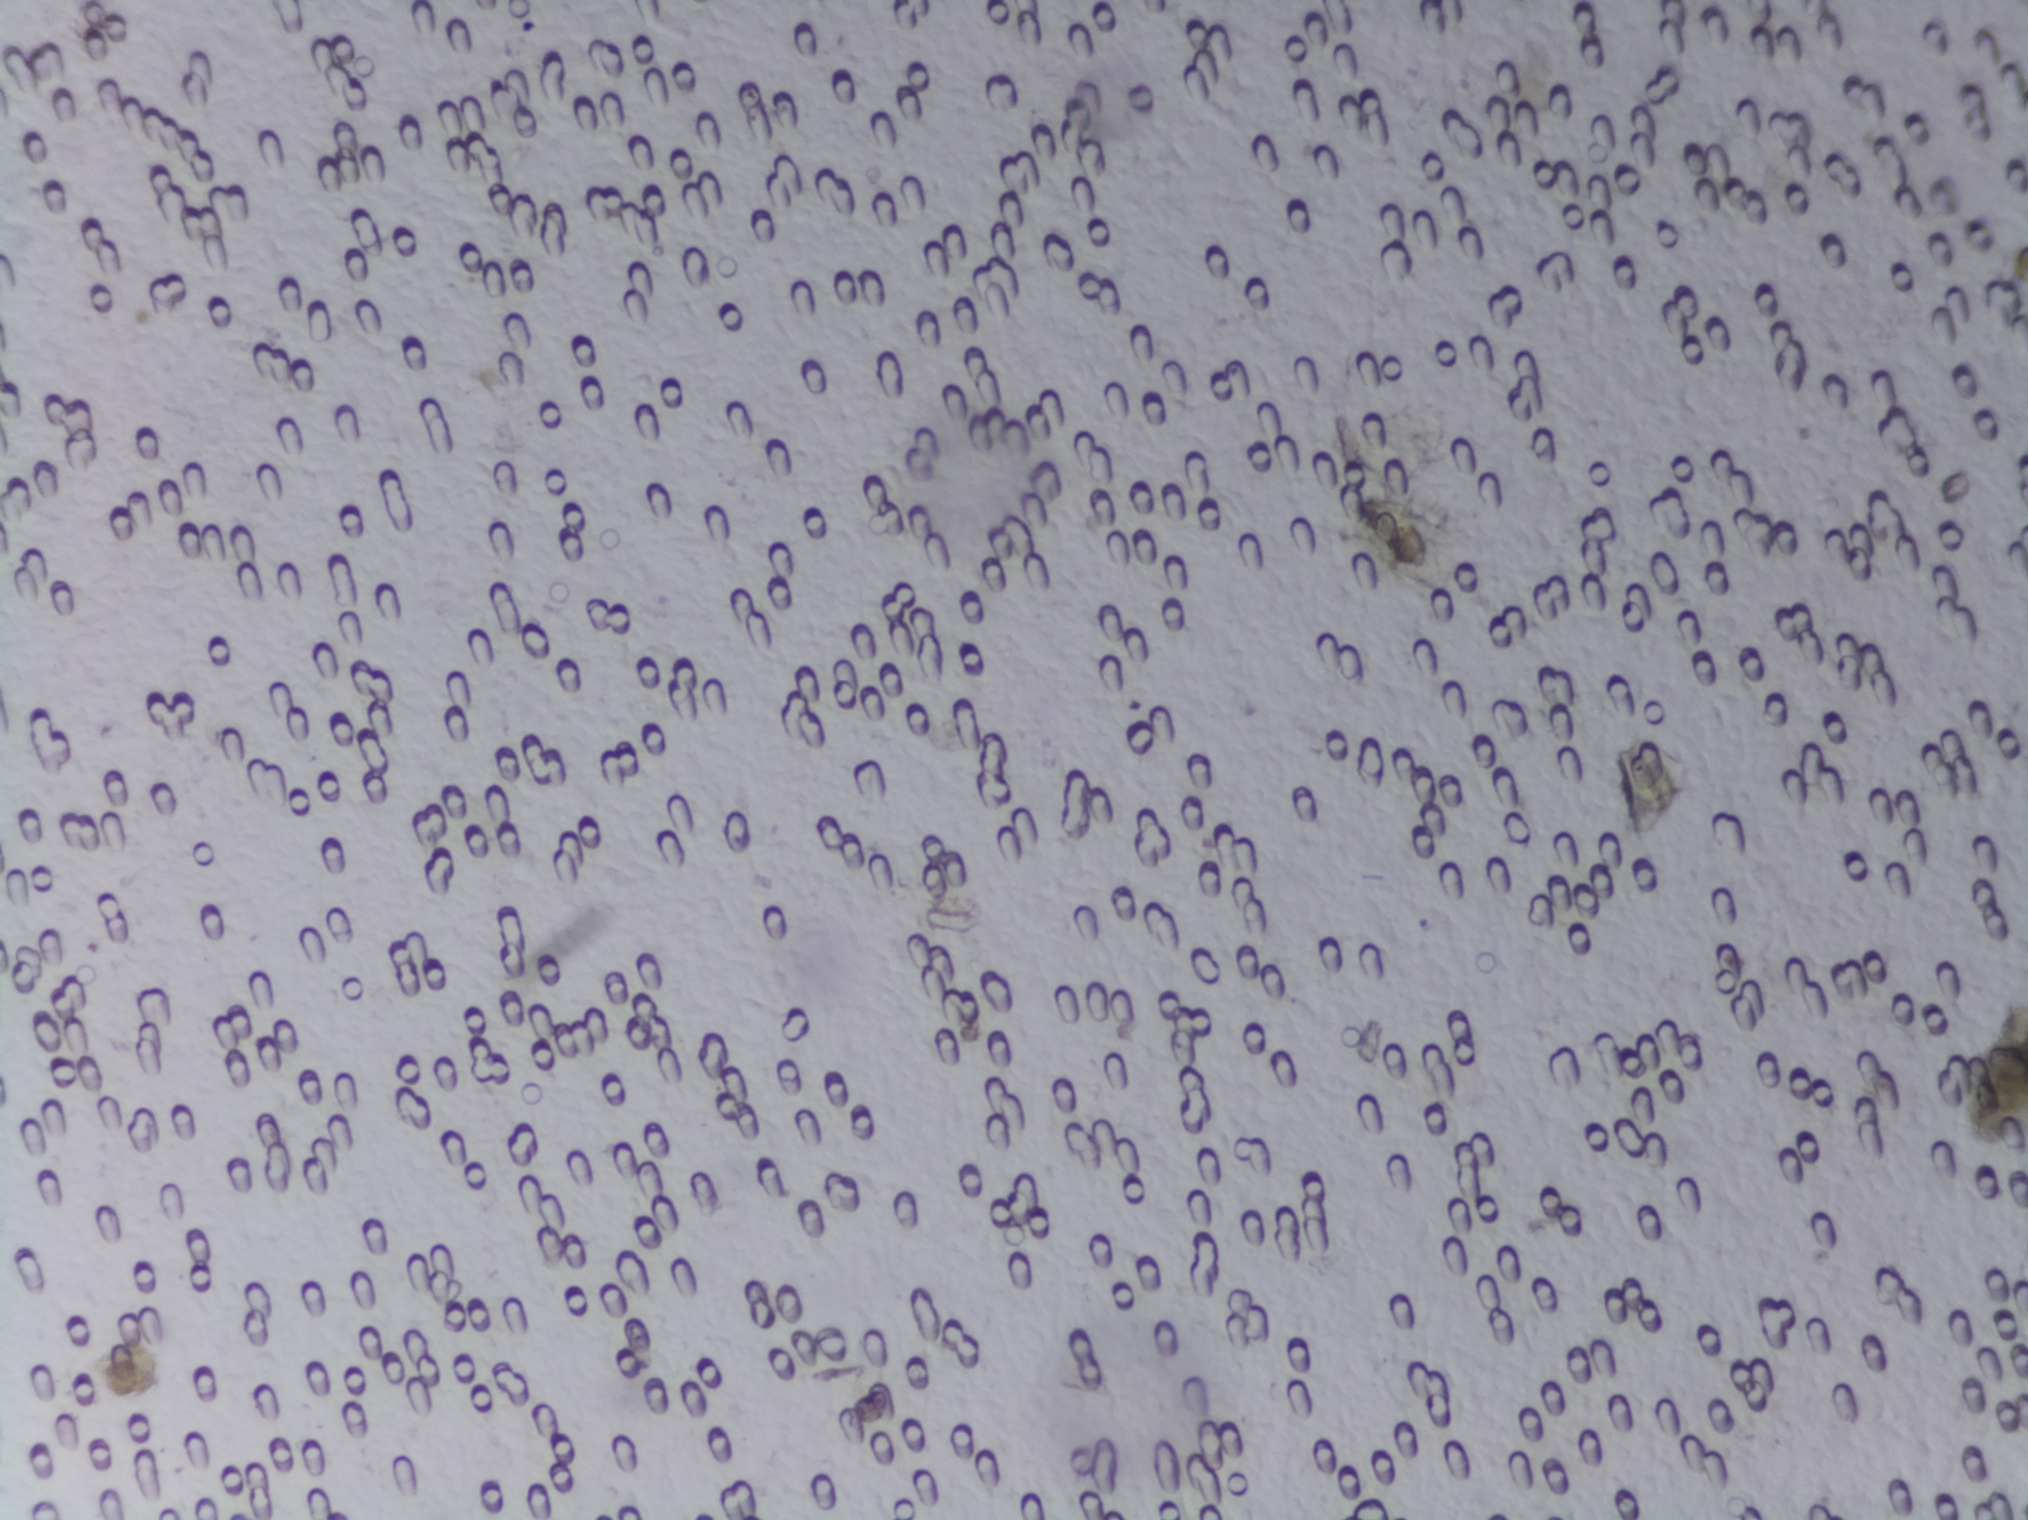
Microscope photograph (4× objective) of a membrane that a urine sample was filtered through. The image covers about 1.5 × 1.1 mm of the membrane.
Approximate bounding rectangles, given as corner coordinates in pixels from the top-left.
No Schistosoma egg is outlined in this image's expert annotation.